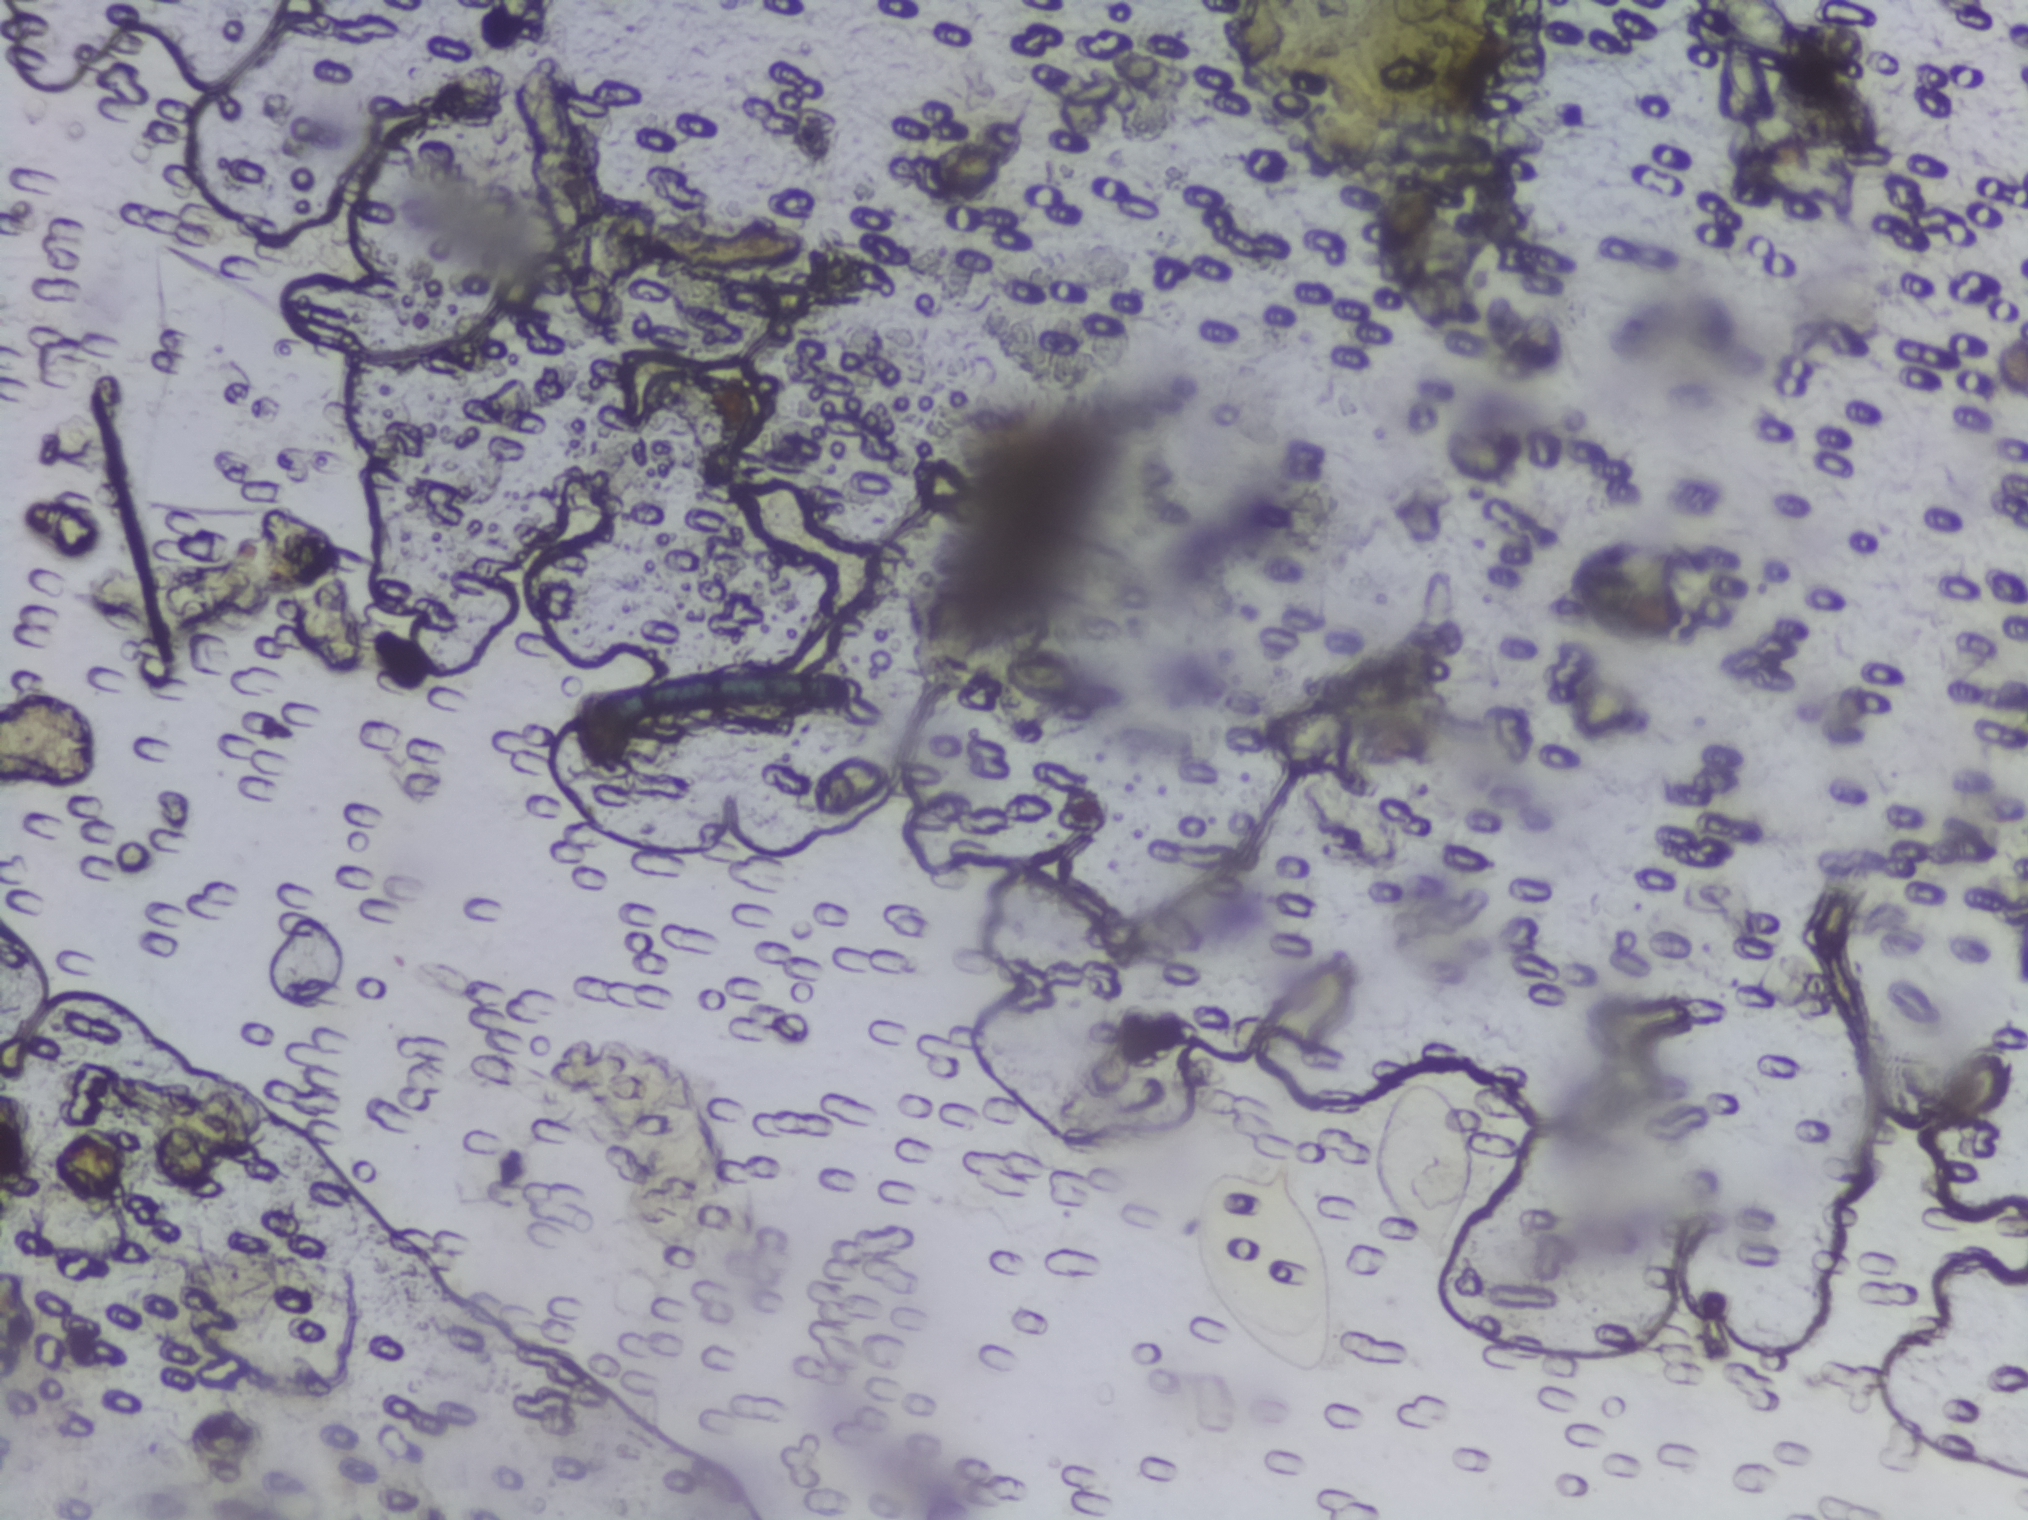
Microscope photograph (4× objective) of a membrane that a urine sample was filtered through.
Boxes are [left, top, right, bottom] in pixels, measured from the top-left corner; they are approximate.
Schistosoma eggs, outlined areas: [1189, 1150, 1340, 1385]; [1367, 1072, 1476, 1269]. Eggs that touch can end up inside the same outlined area.